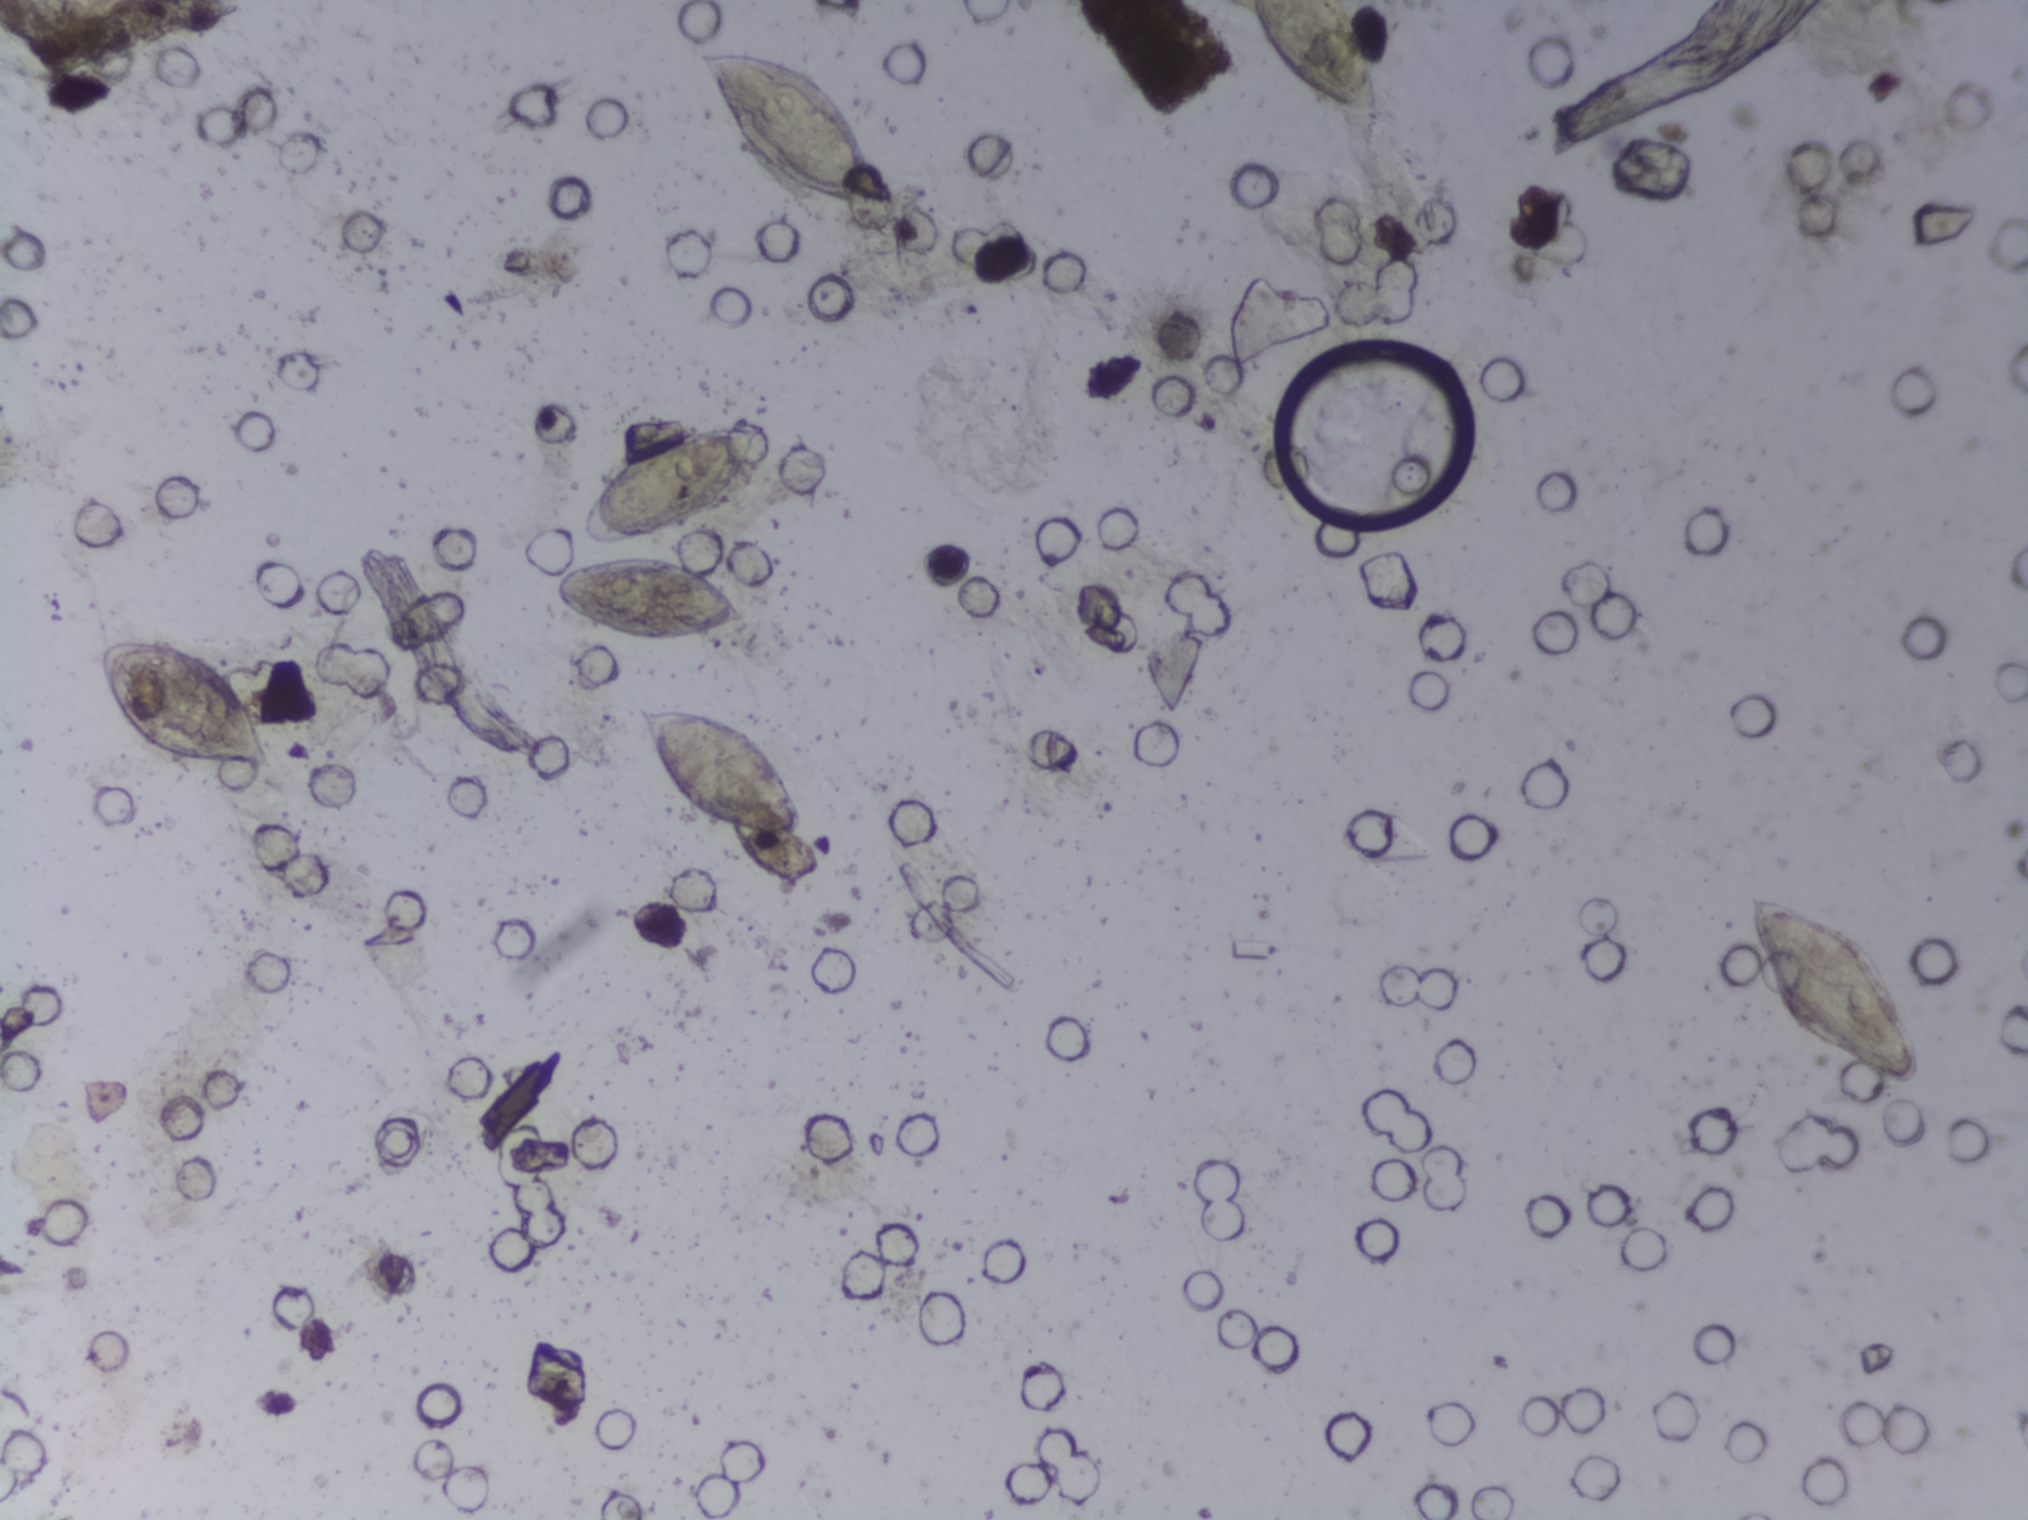
Photograph from an automated digital microscope: urine filter membrane, 4× objective. Field of view: about 1.5 mm wide and 1.1 mm high.
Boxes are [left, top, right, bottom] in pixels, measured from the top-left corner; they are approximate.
The expert annotation outlines Schistosoma eggs at [90, 637, 274, 769]; [550, 421, 770, 648]; [622, 702, 804, 841]; [692, 49, 874, 210]; [1251, 0, 1378, 117] (reaching the top edge of the frame); [1744, 882, 1925, 1091]. A single outlined area may contain several eggs. A marked egg may occasionally be S. mansoni rather than S. haematobium.